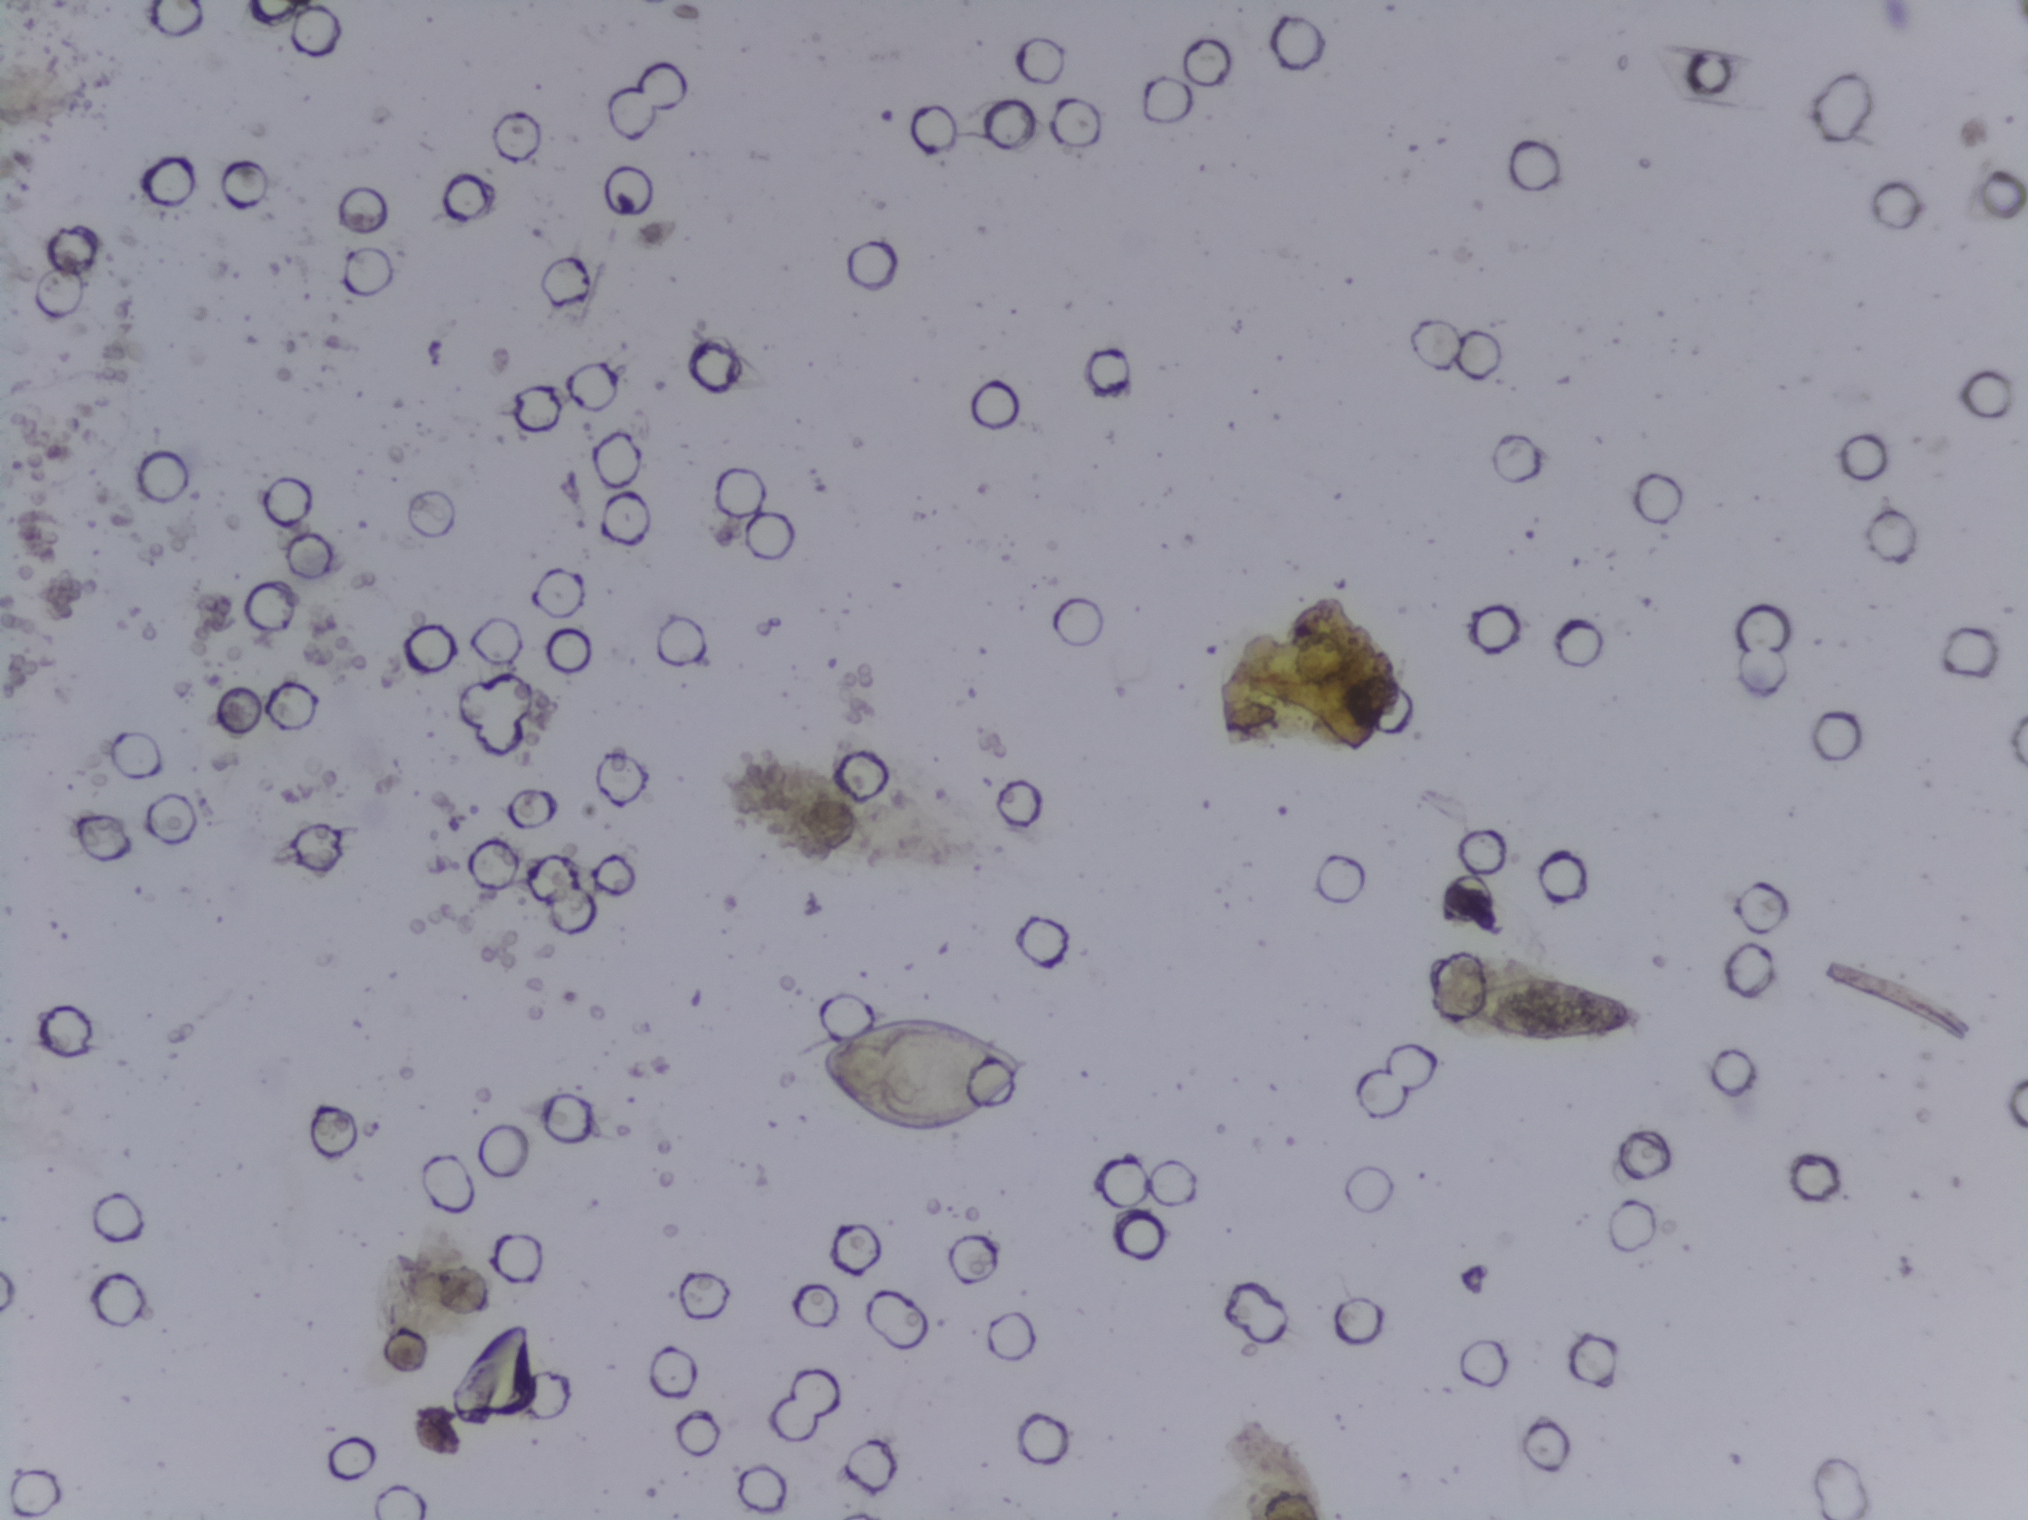
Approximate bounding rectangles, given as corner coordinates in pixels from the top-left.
Schistosoma eggs are outlined in the expert annotation at (x1=810, y1=1015, x2=1029, y2=1131) and (x1=1450, y1=976, x2=1644, y2=1043). A single outlined area may contain several eggs.
Urine filter membrane photographed through a 4× microscope objective.